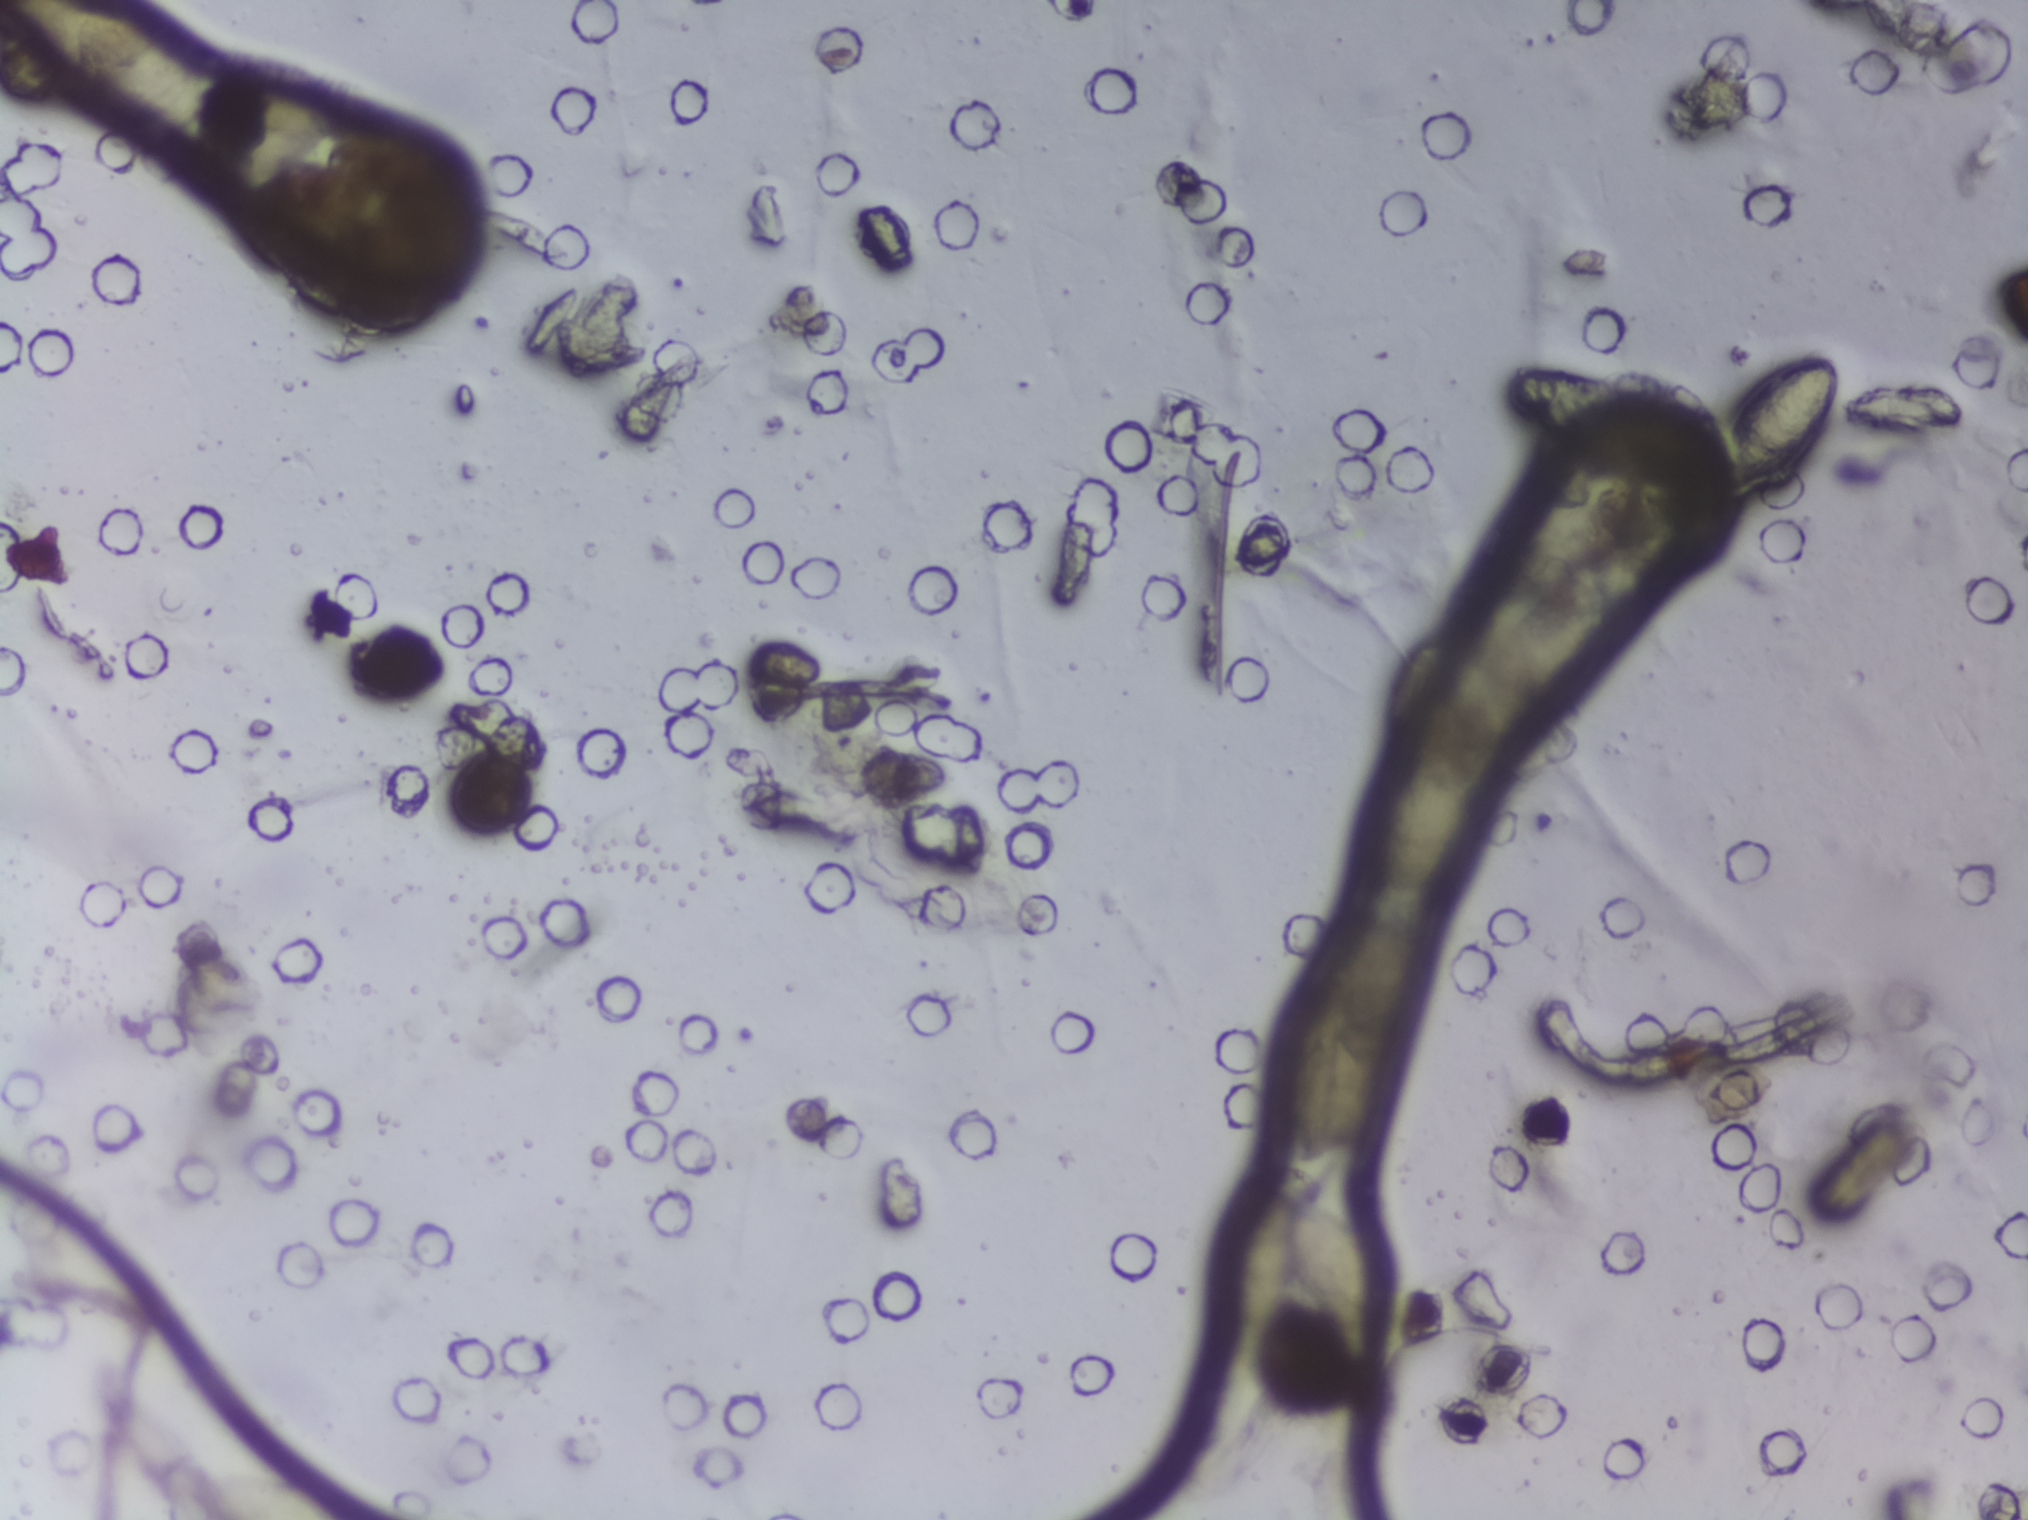
Urine filtration membrane under a 4× objective, photographed by an automated digital microscope.
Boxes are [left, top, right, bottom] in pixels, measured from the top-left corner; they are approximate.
Schistosoma eggs are outlined in the expert annotation at [0, 0, 211, 149] (reaching the left and top edges of the frame); [1201, 1172, 1390, 1368]; [1473, 364, 1680, 711]; [1692, 351, 1841, 495]. About 3.3% of the image's pixels are marked (the marked pixels themselves, not the boxes around them). An outlined area can hold more than one egg.